Microscope photograph (4× objective) of a membrane that a urine sample was filtered through.
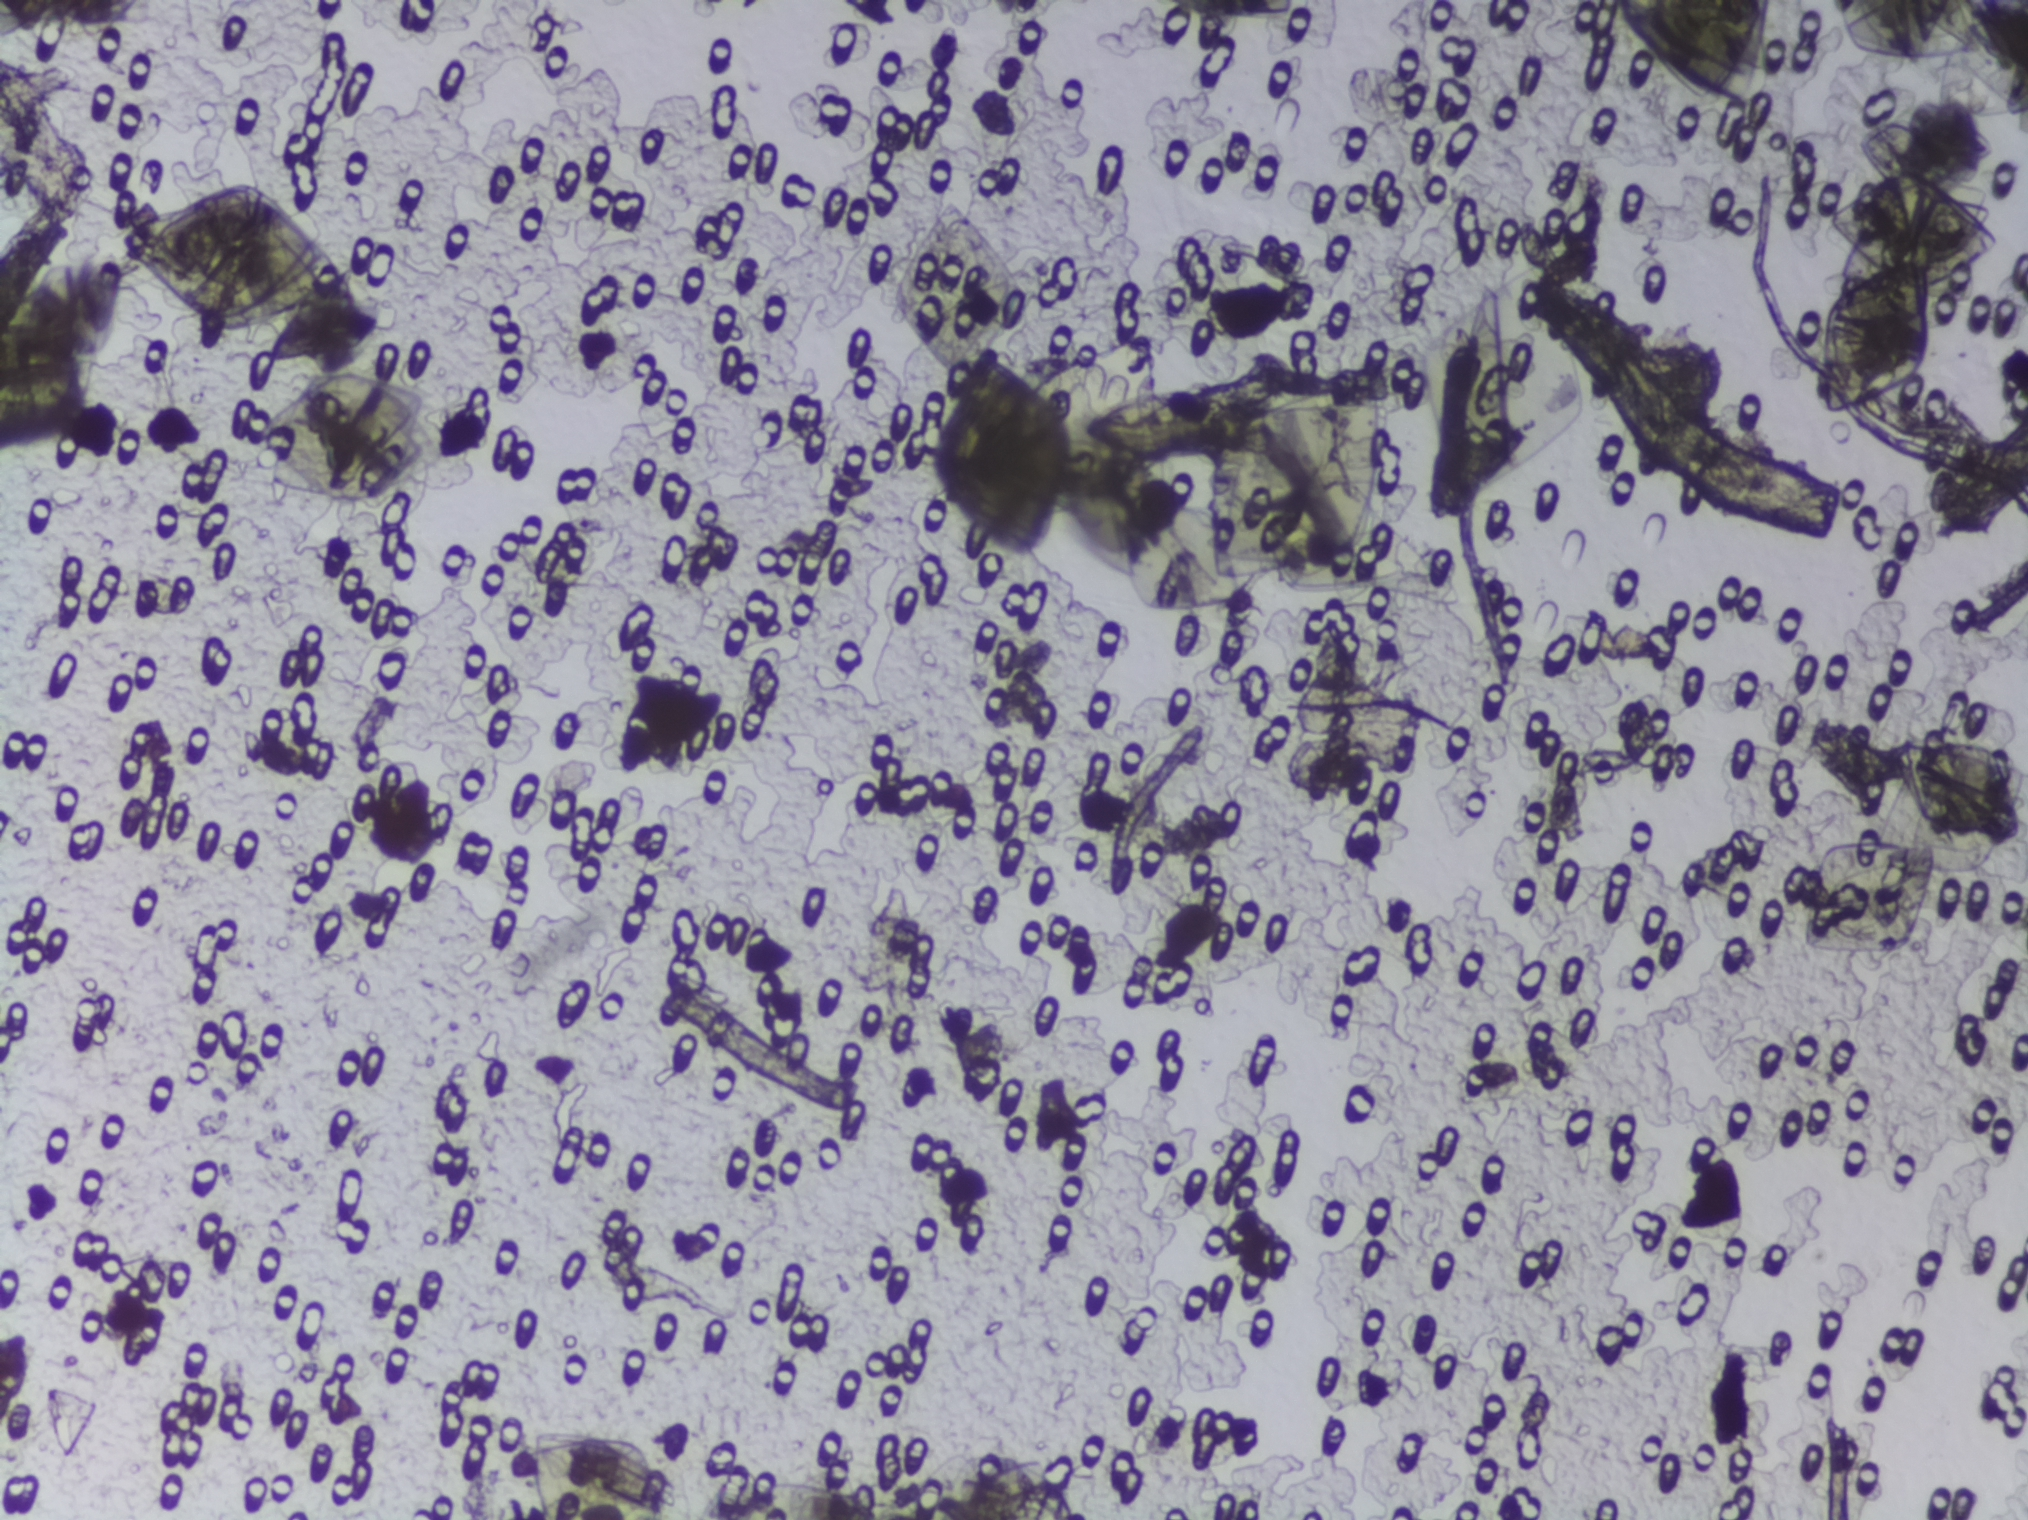
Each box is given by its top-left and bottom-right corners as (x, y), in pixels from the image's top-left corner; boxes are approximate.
No area of this image was outlined as a Schistosoma egg.